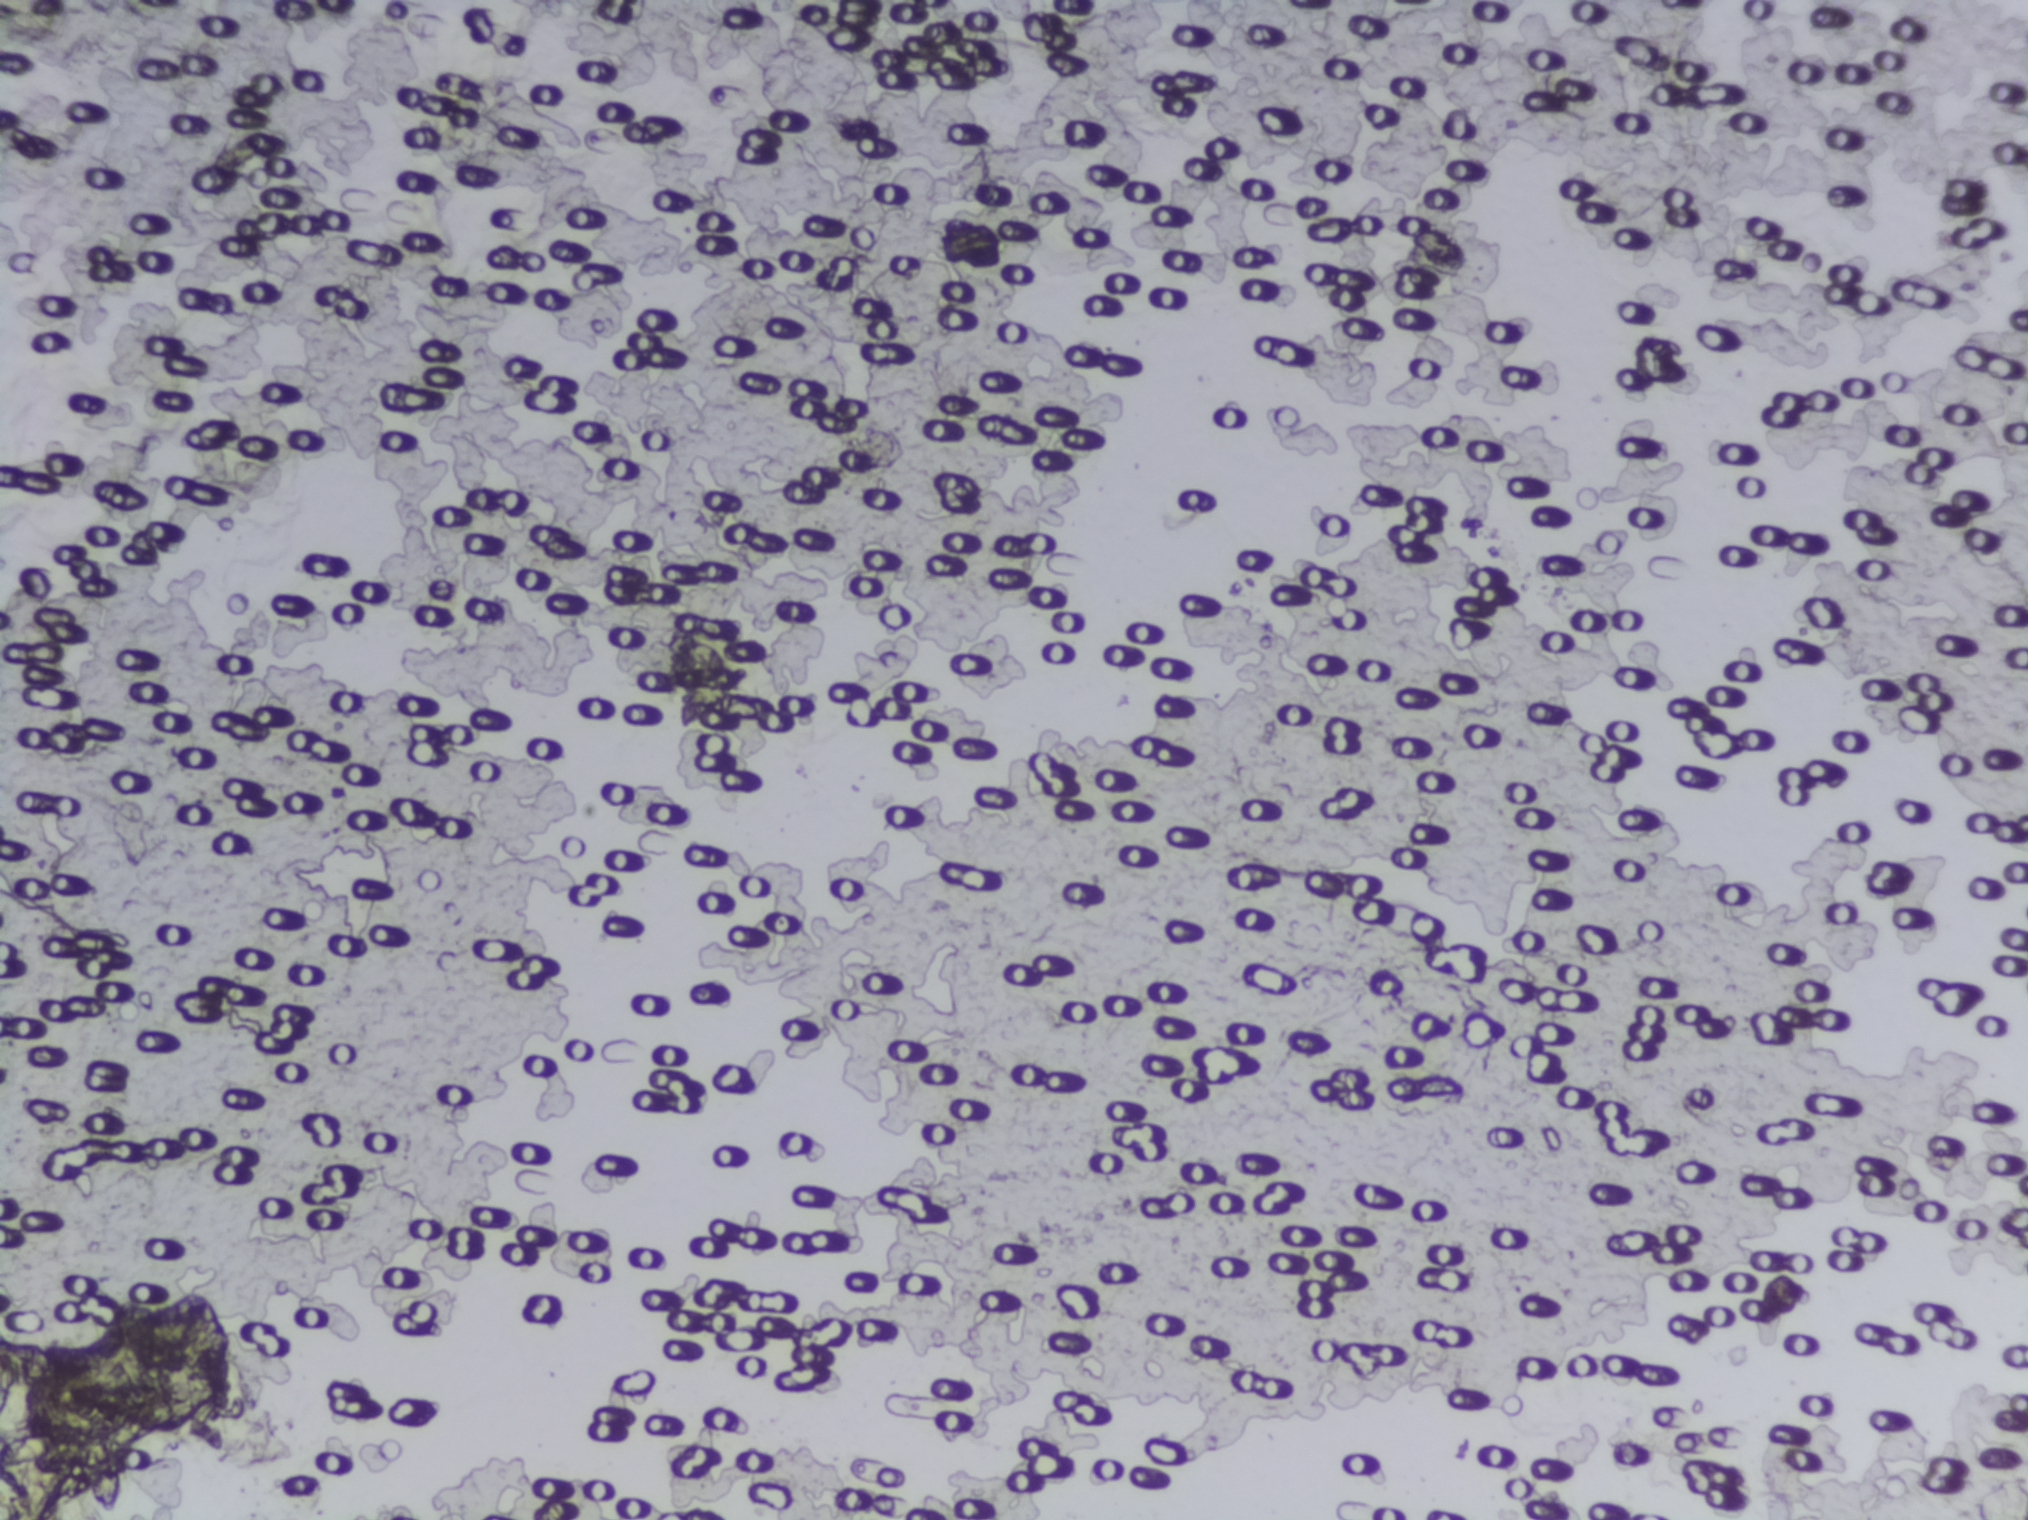
Urine filter membrane photographed through a 4× microscope objective. Field of view: about 1.5 mm wide and 1.1 mm high.
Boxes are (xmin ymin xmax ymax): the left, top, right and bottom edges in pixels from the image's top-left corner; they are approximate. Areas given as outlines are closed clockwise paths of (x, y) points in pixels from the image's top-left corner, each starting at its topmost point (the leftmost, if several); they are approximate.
Schistosoma eggs: none outlined.